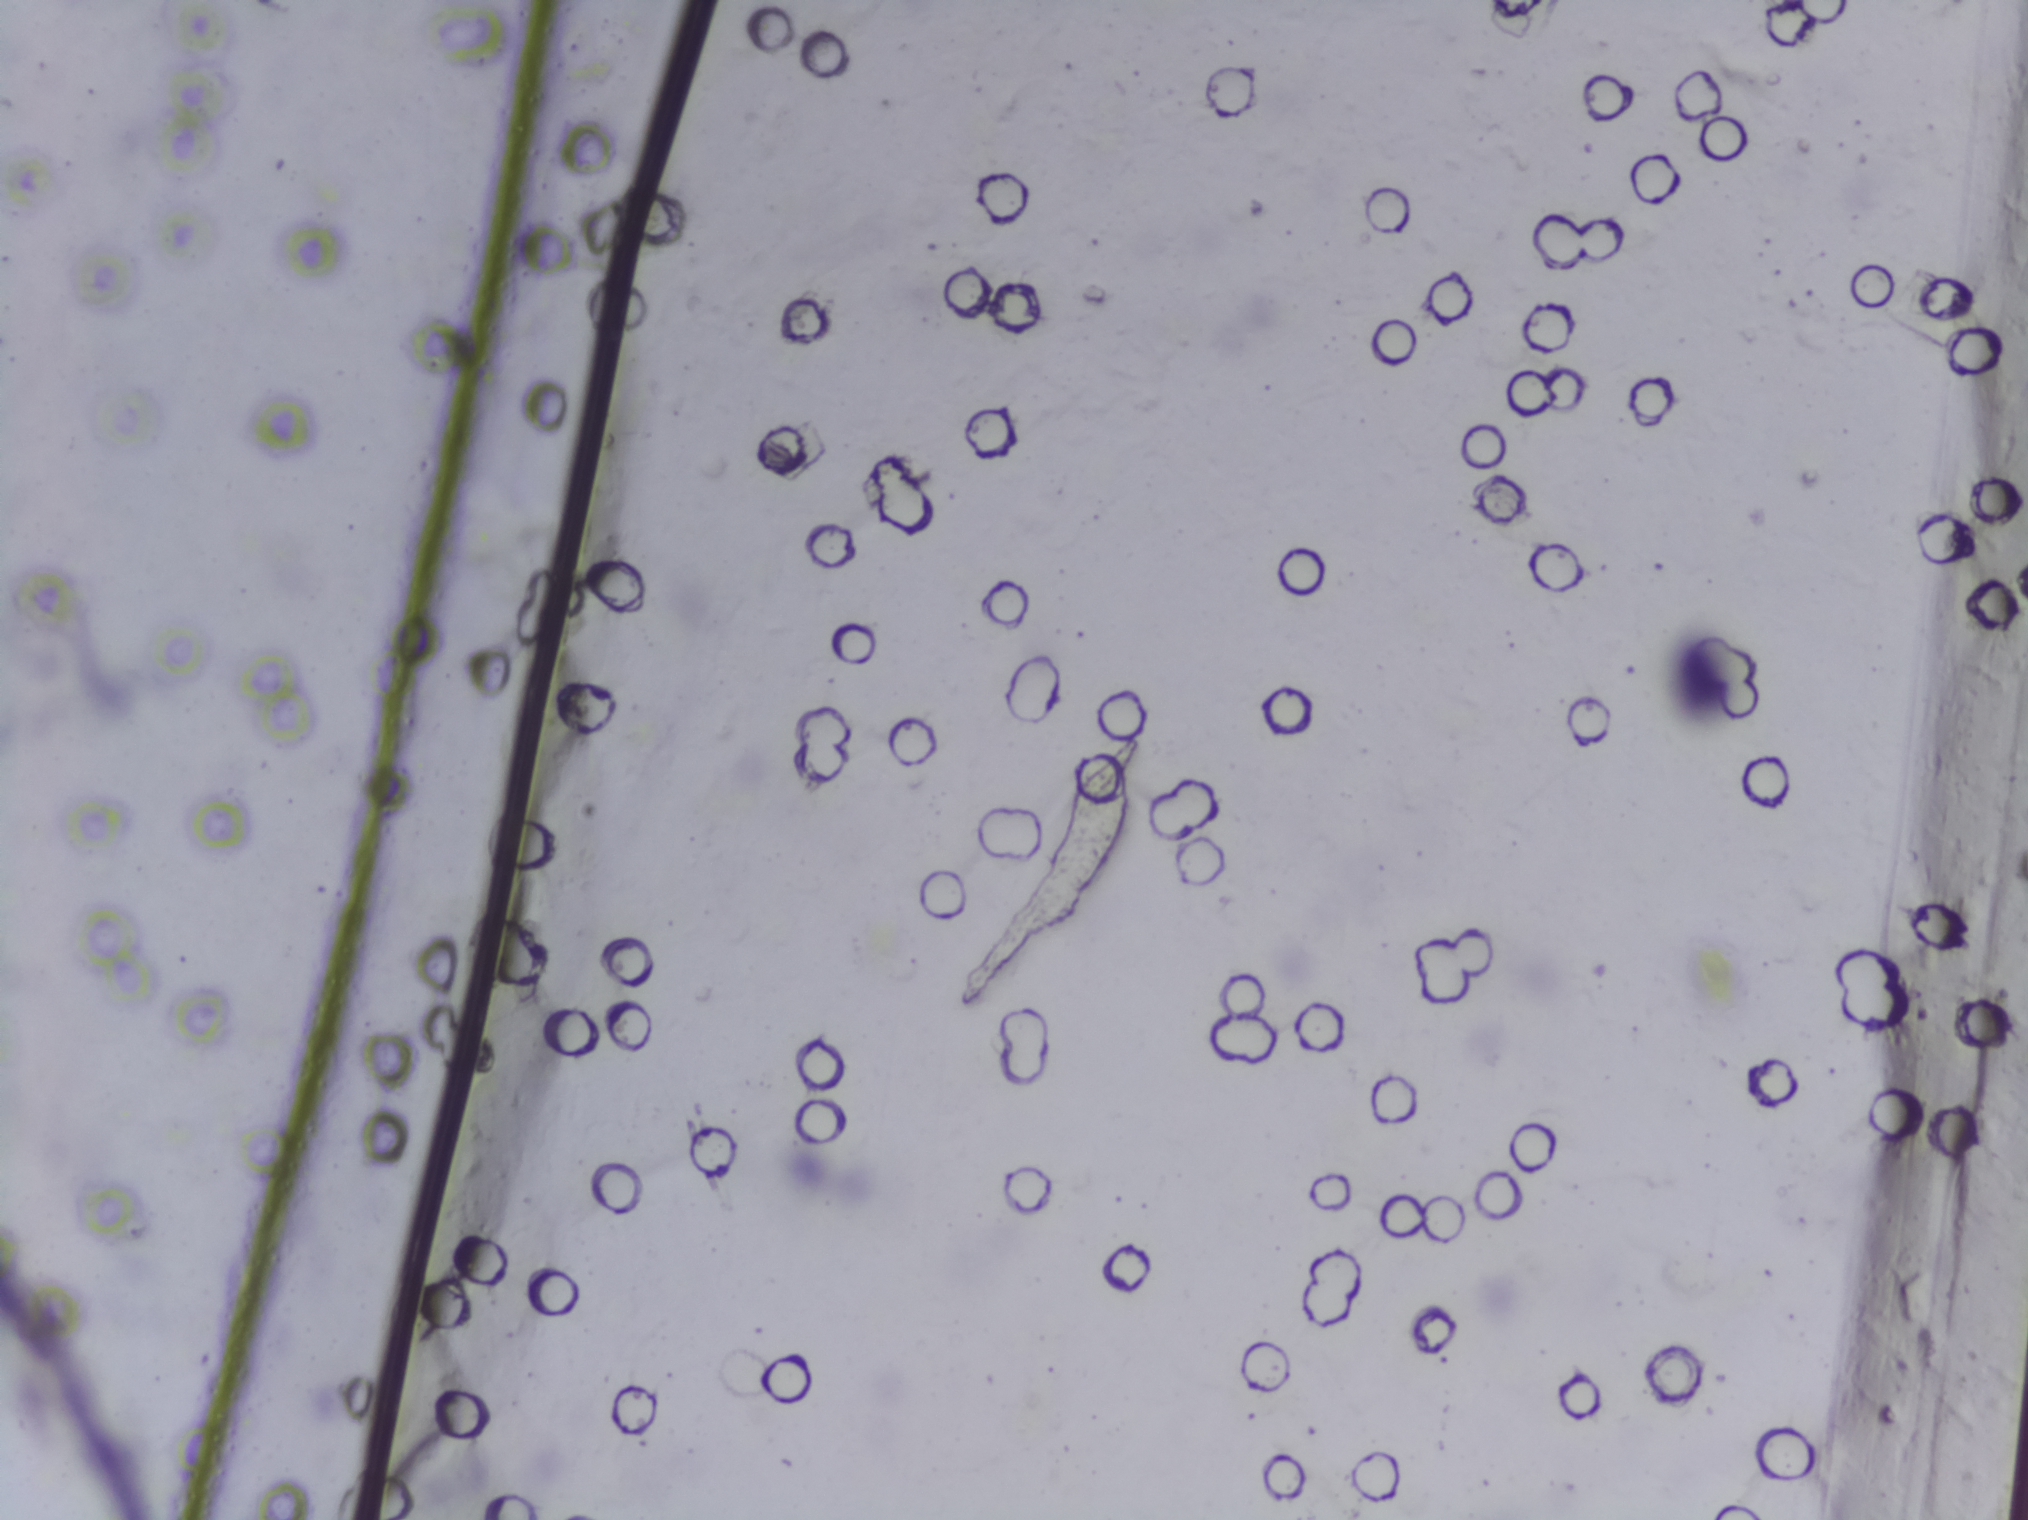
Urine filtration membrane under a 4× objective, photographed by an automated digital microscope.
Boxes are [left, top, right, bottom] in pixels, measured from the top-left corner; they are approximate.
No Schistosoma egg is outlined in this image's expert annotation.